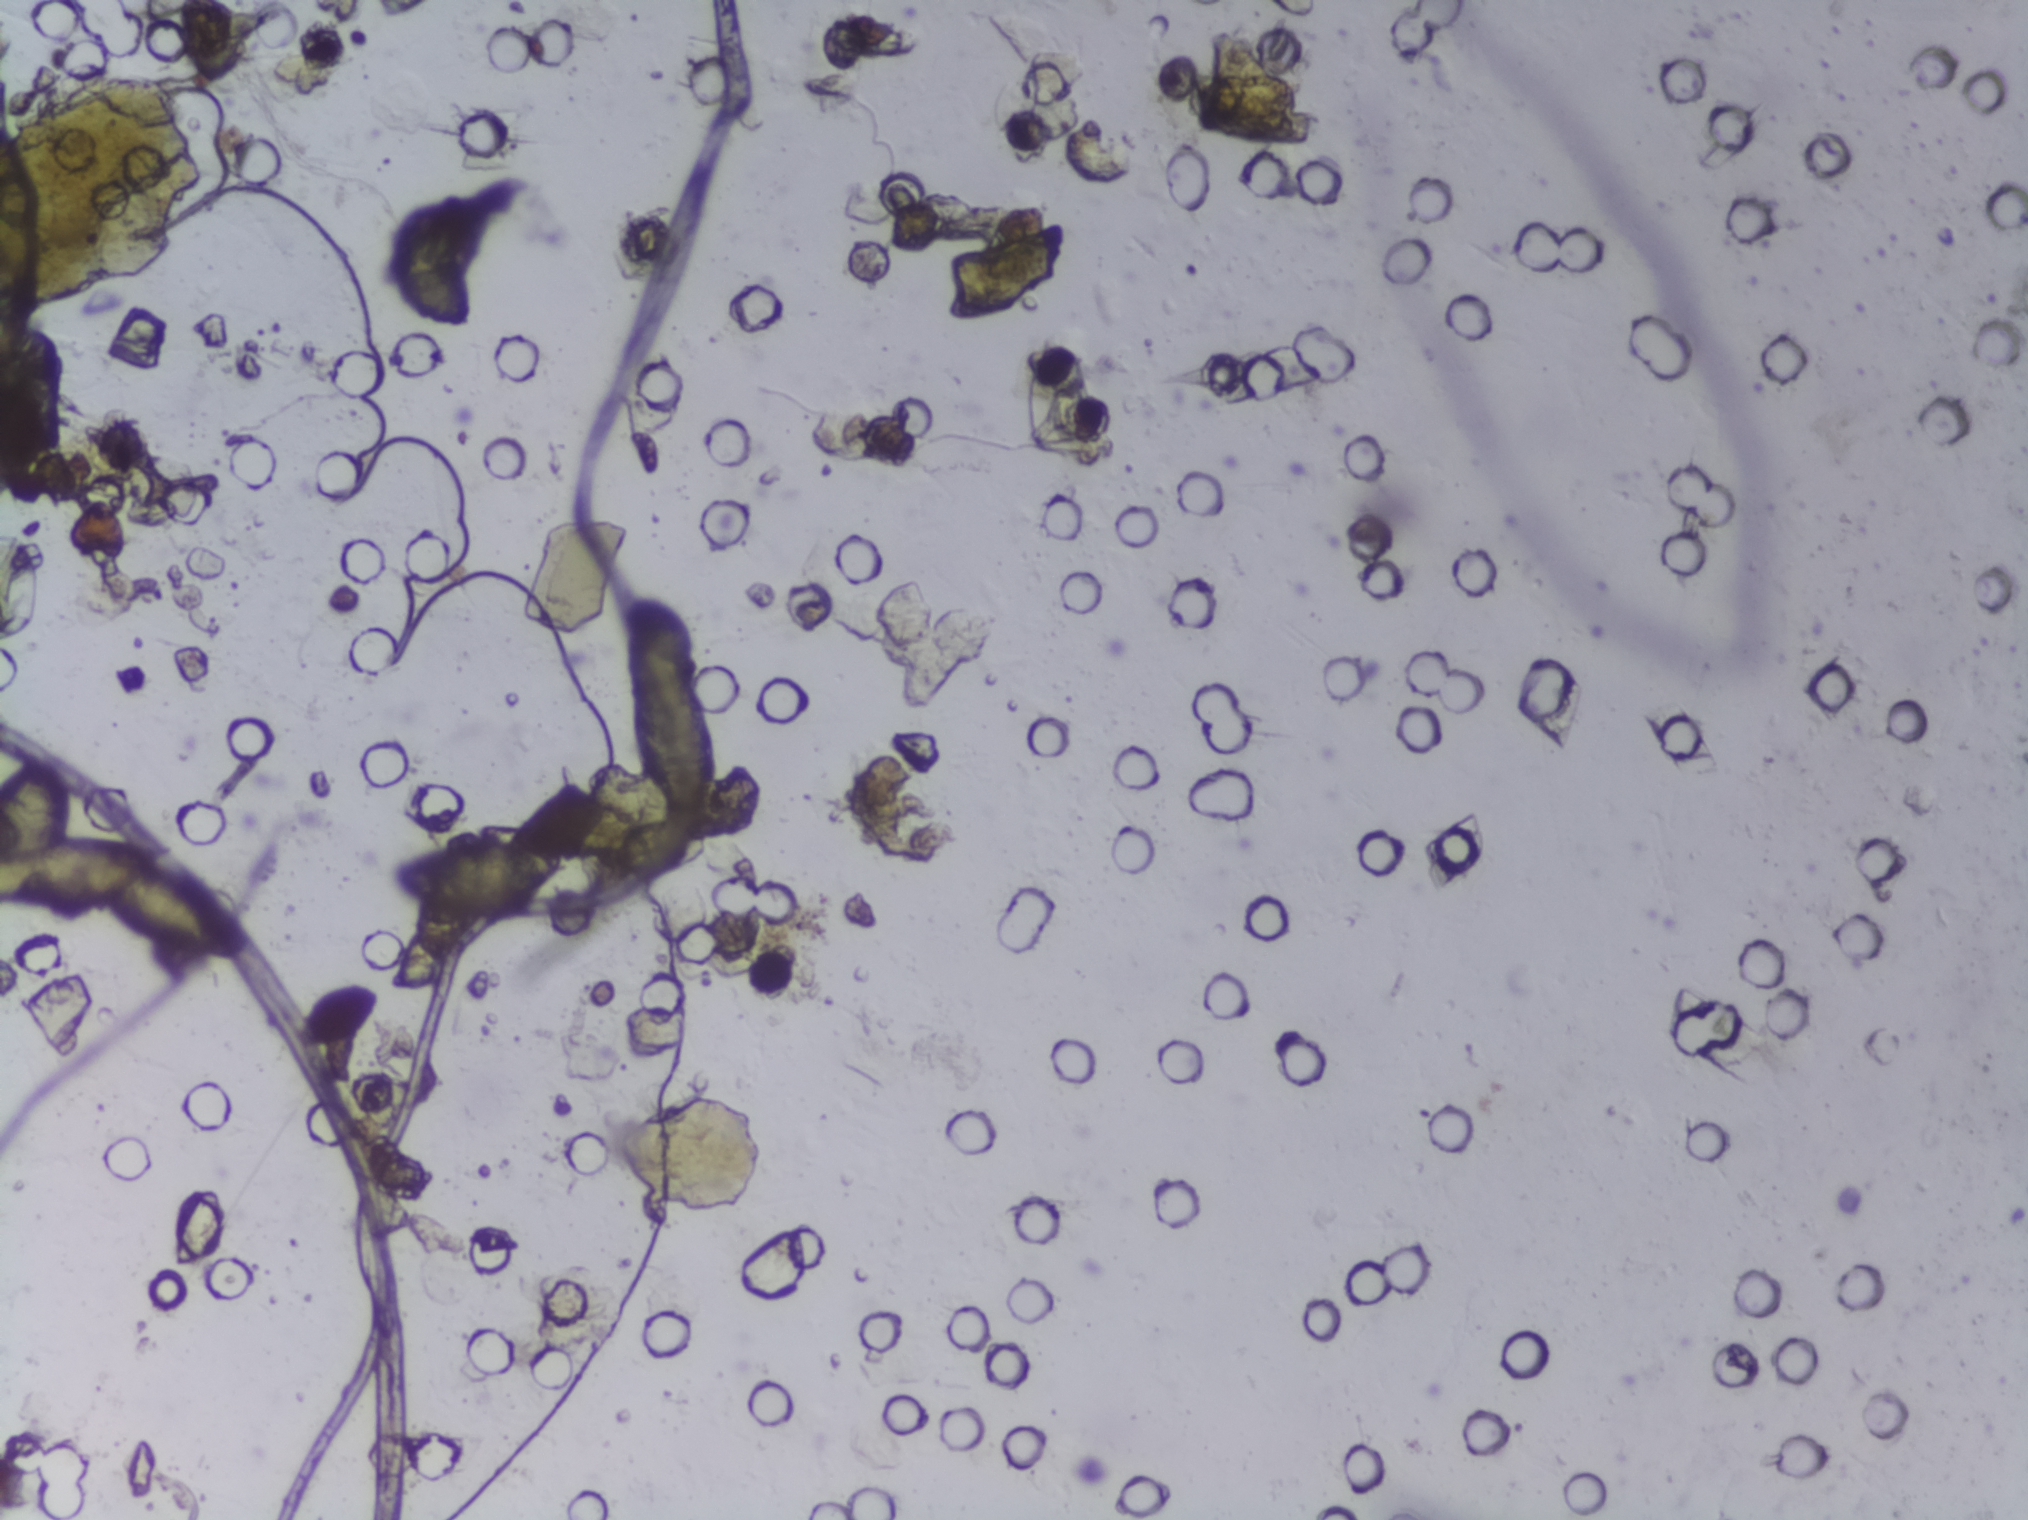
Urine filtration membrane under a 4× objective, photographed by an automated digital microscope.
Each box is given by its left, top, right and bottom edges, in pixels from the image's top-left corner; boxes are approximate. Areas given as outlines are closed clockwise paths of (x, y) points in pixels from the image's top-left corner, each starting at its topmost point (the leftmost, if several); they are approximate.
Three areas of this image are outlined as Schistosoma eggs, from left to right: outline (46, 745), (59, 745), (67, 754), (76, 828), (167, 840), (175, 846), (175, 862), (227, 888), (255, 934), (251, 966), (197, 970), (137, 945), (100, 913), (0, 911), (0, 772), (24, 752) (reaching the left edge of the frame); box (left=384, top=835, right=577, bottom=917); box (left=625, top=616, right=718, bottom=823). Marked pixels, not the boxes and the outline around them: about 1.8% of the image. A single outlined area may contain several eggs.